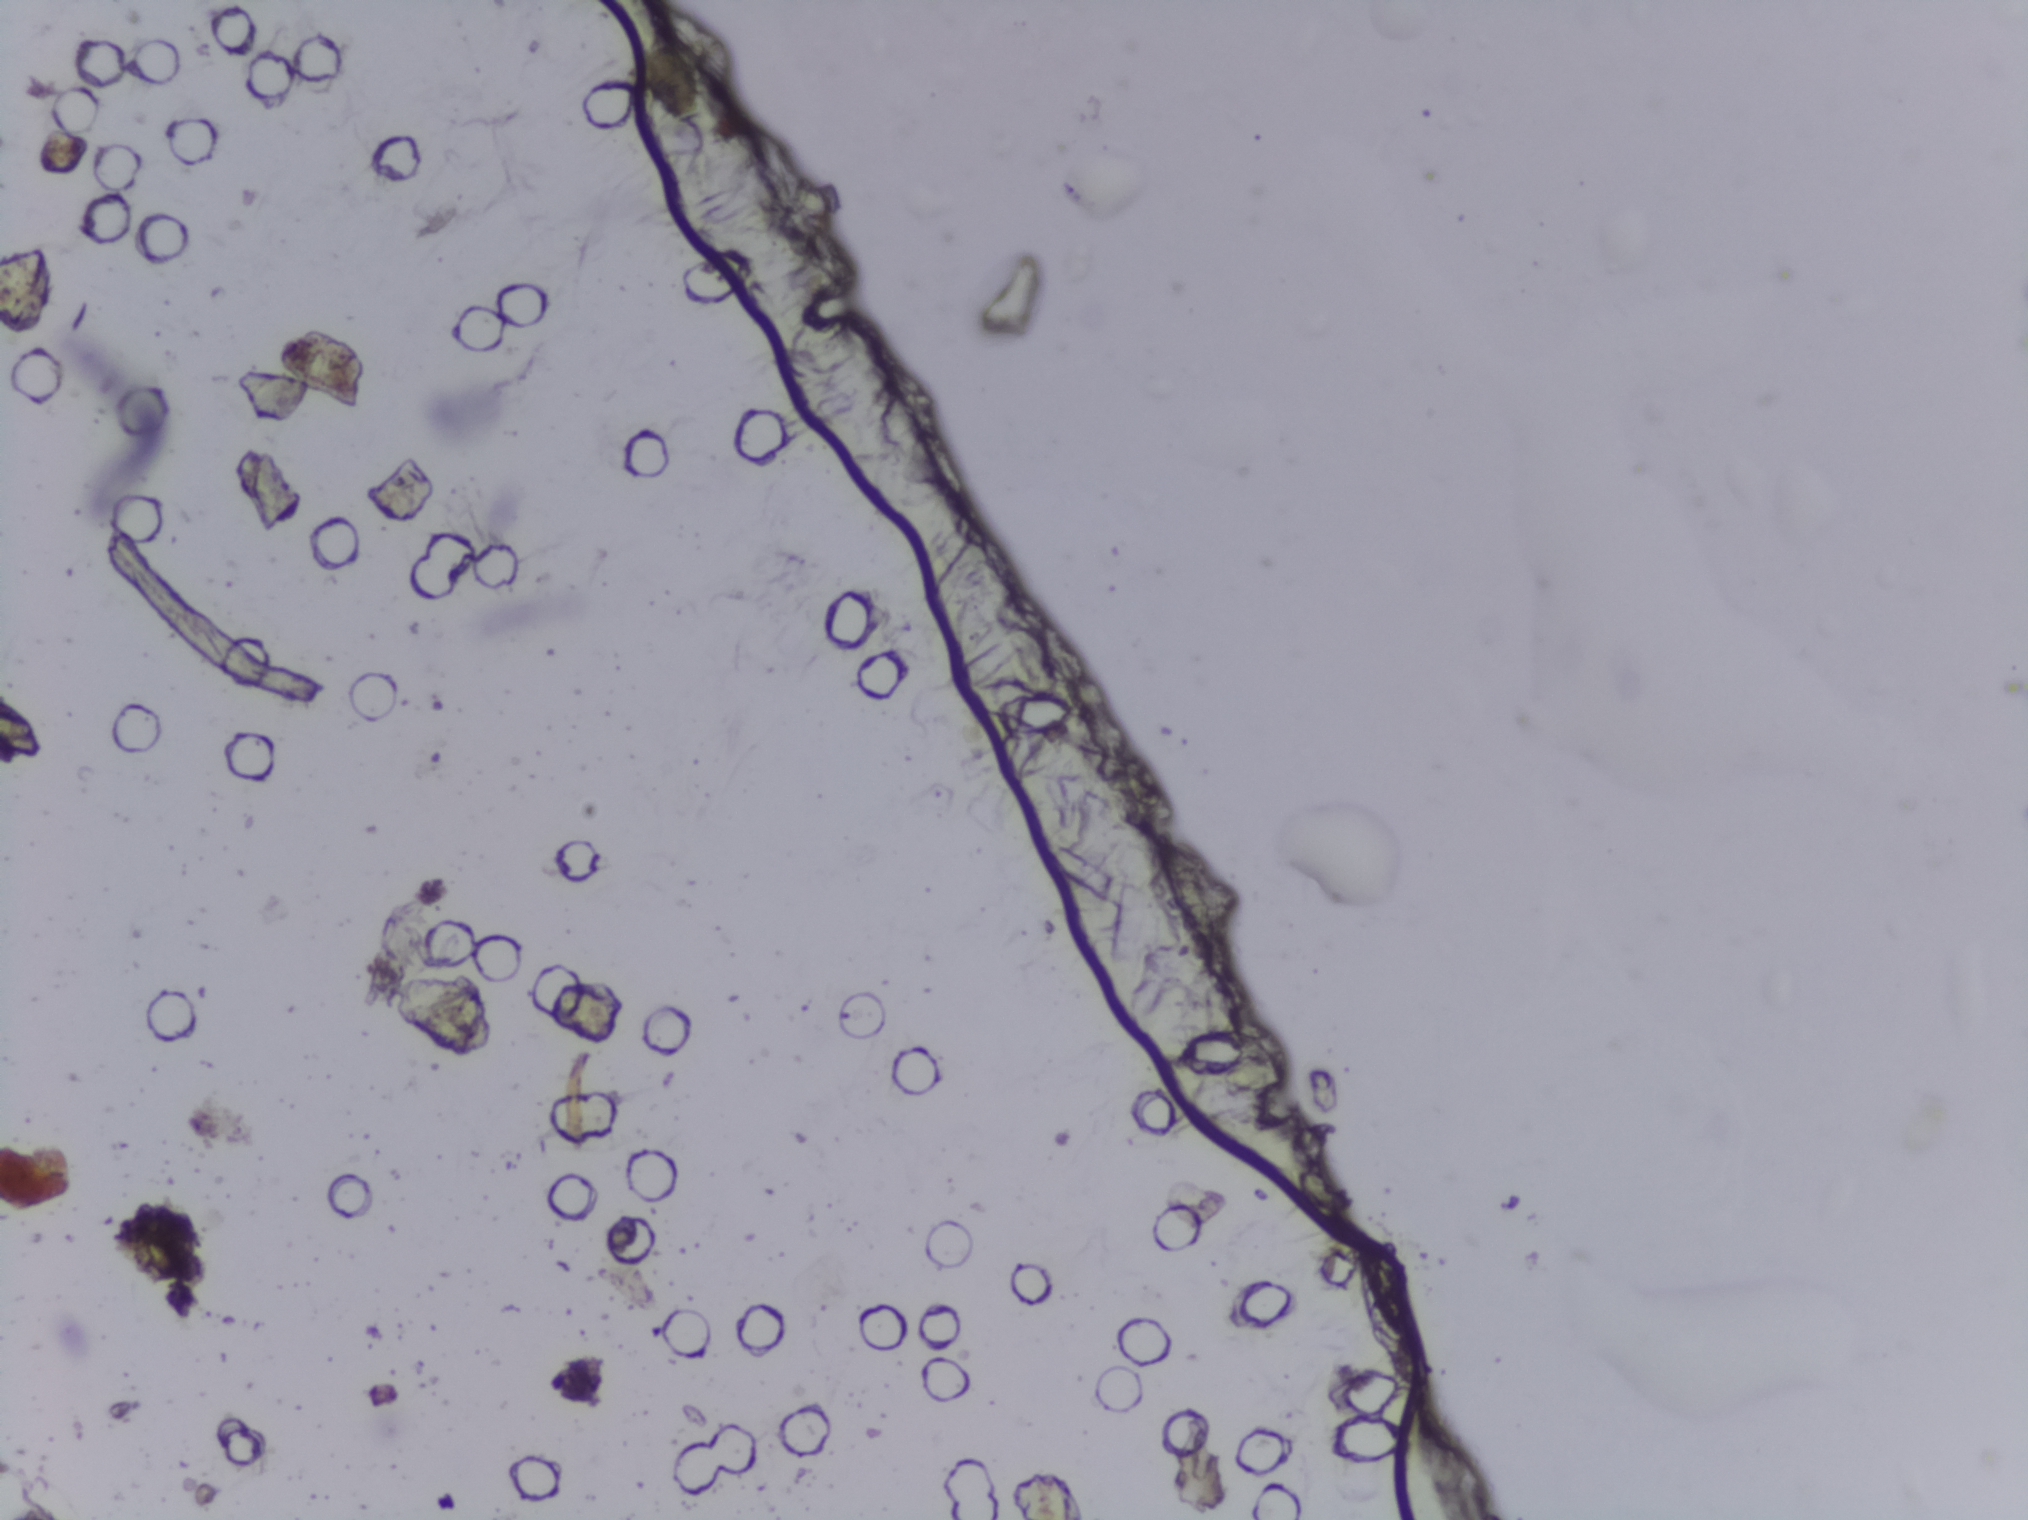
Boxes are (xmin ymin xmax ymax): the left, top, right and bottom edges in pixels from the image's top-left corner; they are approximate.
No area of this image was outlined as a Schistosoma egg.
One field of view of a urine filter membrane, 4× objective, 2028 × 1520 pixels.